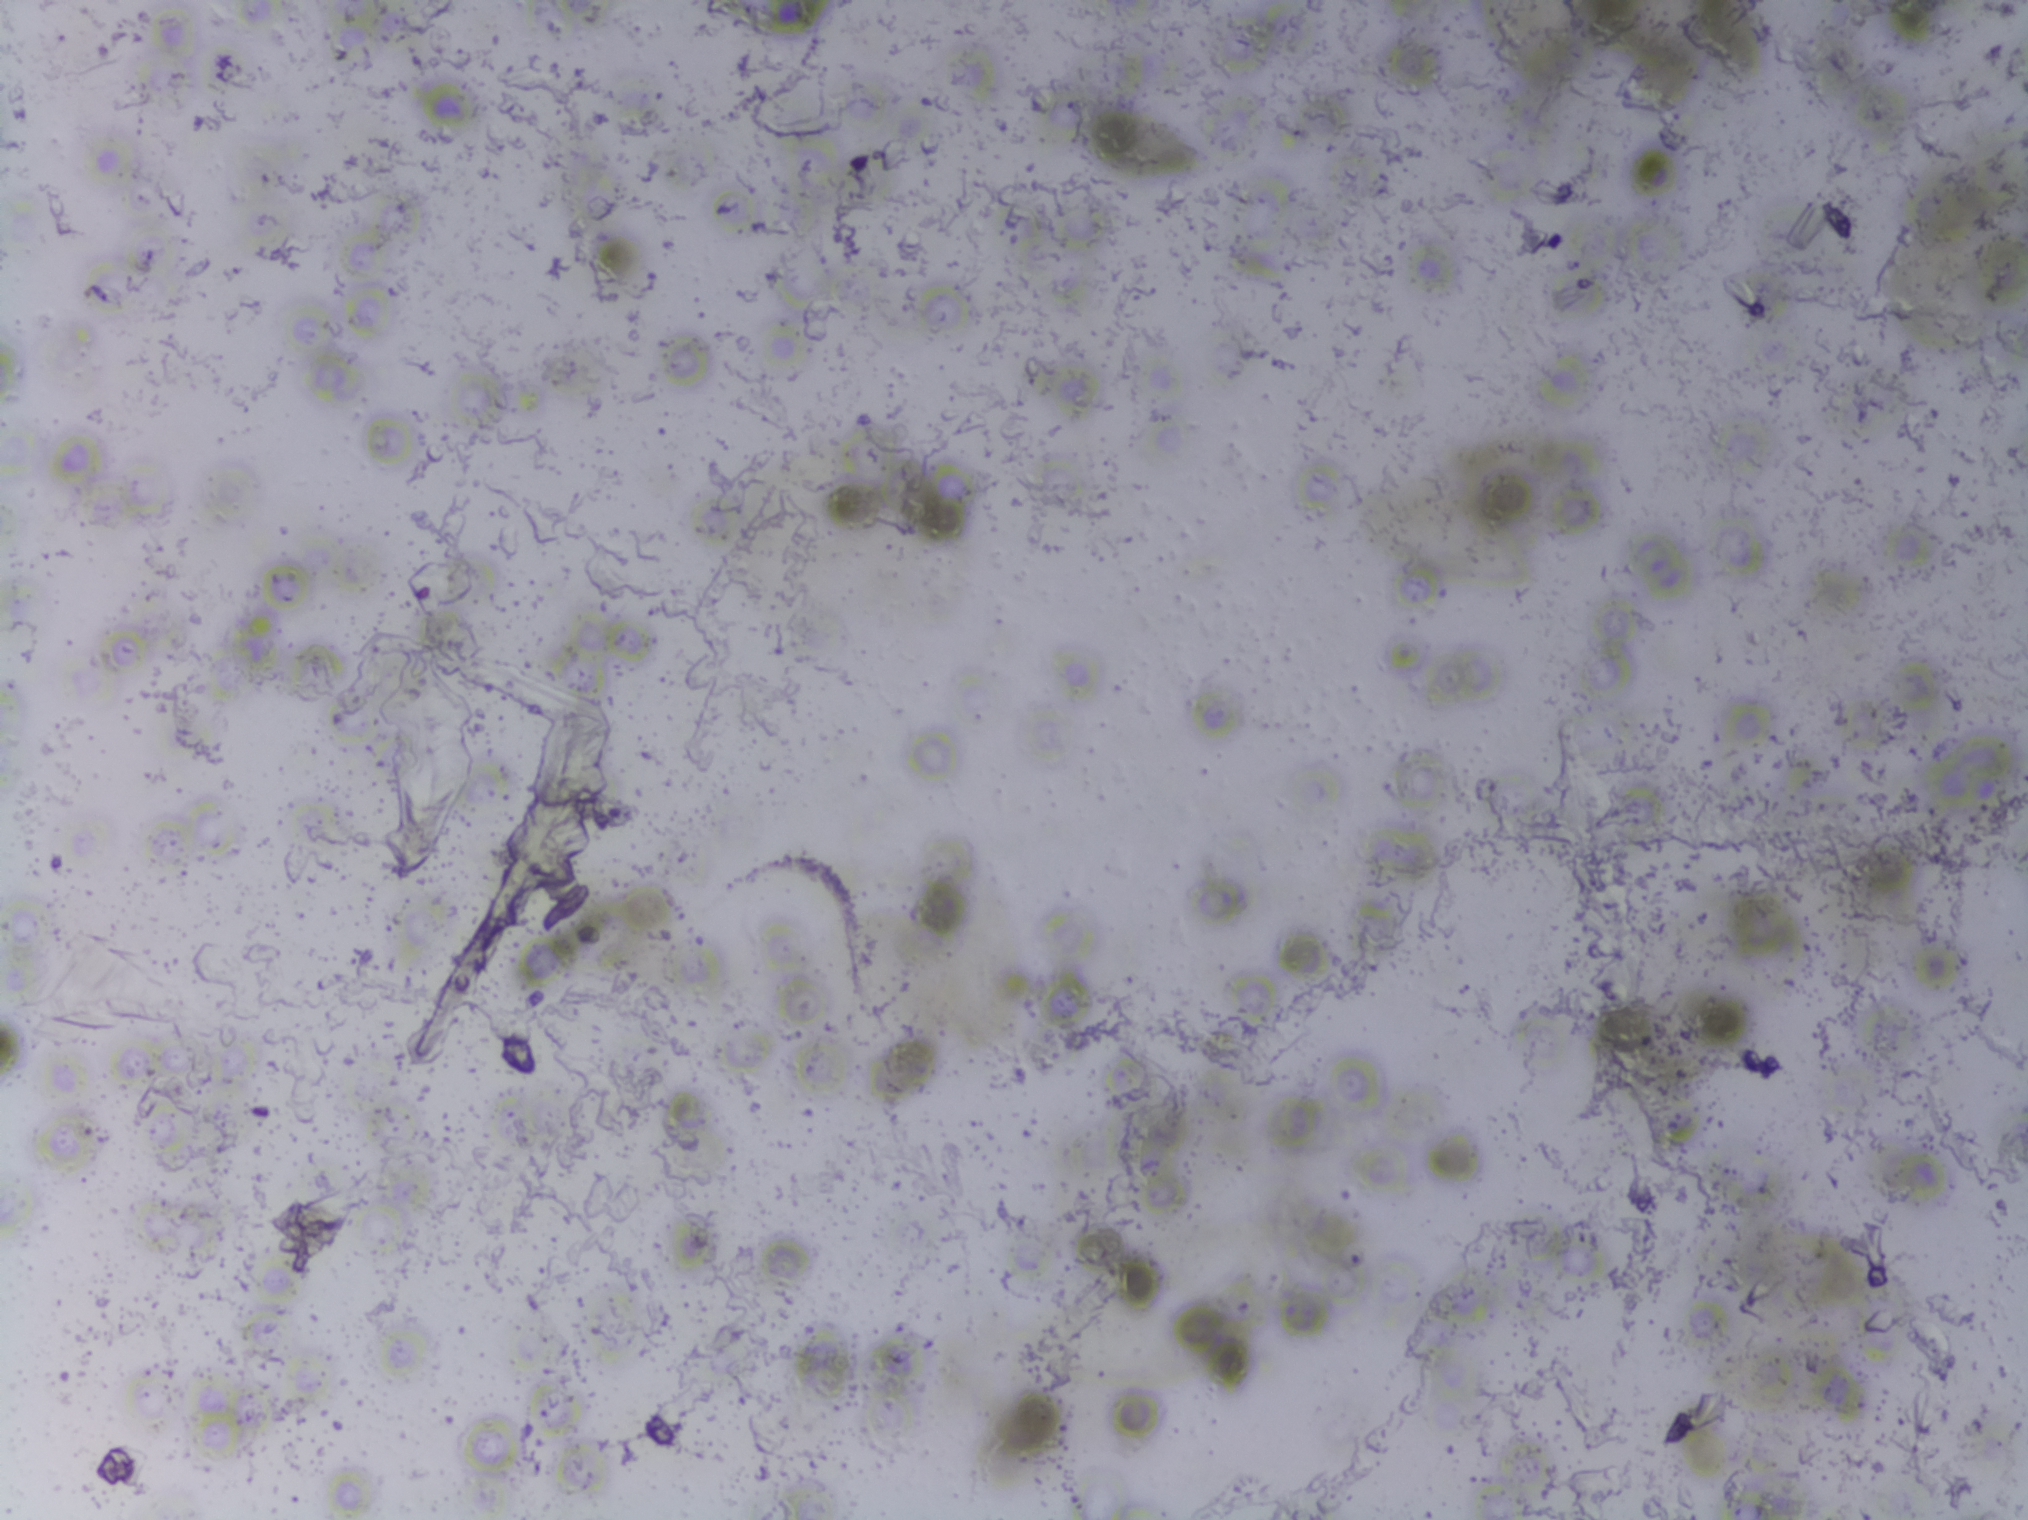
Photomicrograph of a urine filtration membrane, 4× objective.
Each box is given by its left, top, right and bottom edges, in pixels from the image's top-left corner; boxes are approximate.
The expert annotation outlines no Schistosoma egg in this image.